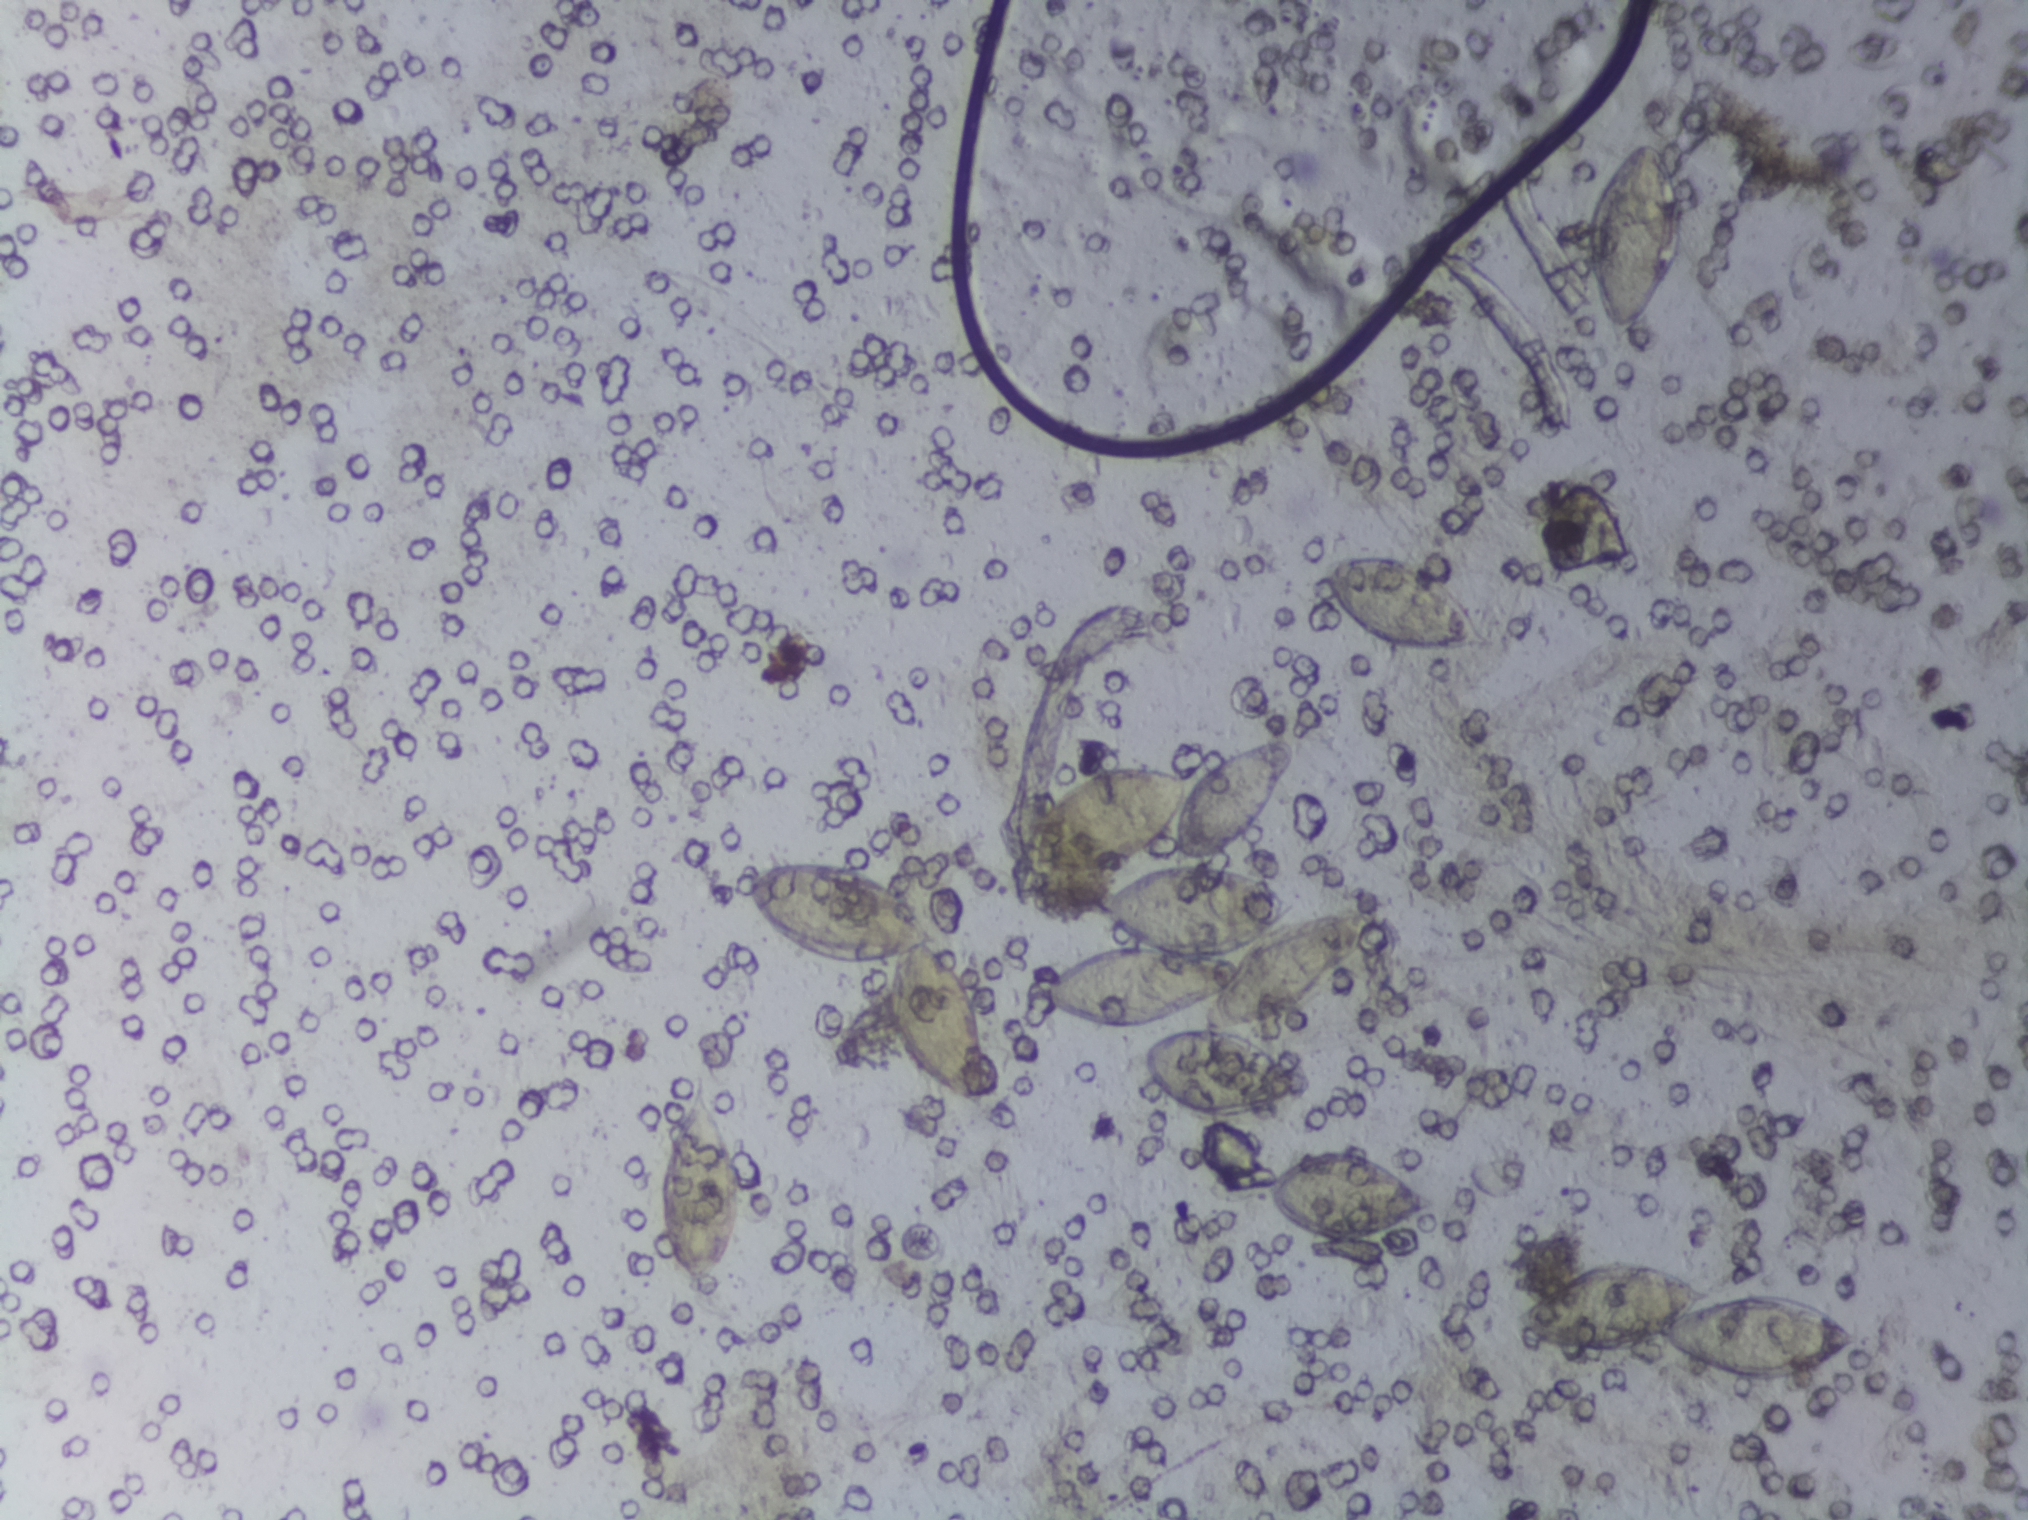
Microscope photograph (4× objective) of a membrane that a urine sample was filtered through.
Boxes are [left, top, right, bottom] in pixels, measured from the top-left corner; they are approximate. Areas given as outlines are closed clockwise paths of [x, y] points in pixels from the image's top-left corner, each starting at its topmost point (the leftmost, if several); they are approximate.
Areas outlined as Schistosoma eggs: box [655, 1079, 743, 1287]; outline [787, 859], [830, 859], [855, 867], [907, 900], [930, 926], [933, 940], [973, 992], [986, 1059], [981, 1107], [941, 1090], [904, 1053], [886, 1015], [886, 963], [823, 960], [773, 933], [753, 913], [744, 874], [756, 863]; outline [1286, 737], [1295, 738], [1297, 755], [1277, 800], [1242, 843], [1211, 861], [1258, 871], [1299, 901], [1288, 924], [1360, 905], [1390, 906], [1399, 924], [1382, 956], [1337, 994], [1284, 1027], [1242, 1035], [1301, 1066], [1311, 1079], [1307, 1093], [1255, 1117], [1211, 1120], [1156, 1090], [1140, 1071], [1140, 1053], [1156, 1036], [1201, 1024], [1194, 1009], [1141, 1033], [1071, 1019], [1038, 992], [1044, 972], [1056, 964], [1099, 946], [1137, 944], [1109, 927], [1095, 904], [1121, 878], [1174, 862], [1167, 832], [1133, 862], [1046, 899], [1017, 898], [1012, 852], [1054, 793], [1086, 771], [1103, 765], [1180, 768], [1192, 779], [1225, 755] (eggs clustered together); box [1265, 1149, 1438, 1246]; box [1323, 549, 1497, 656]; box [1513, 1260, 1861, 1384]; box [1584, 138, 1685, 347]. Eggs that touch can end up inside the same outlined area. A marked egg may occasionally be S. mansoni rather than S. haematobium.